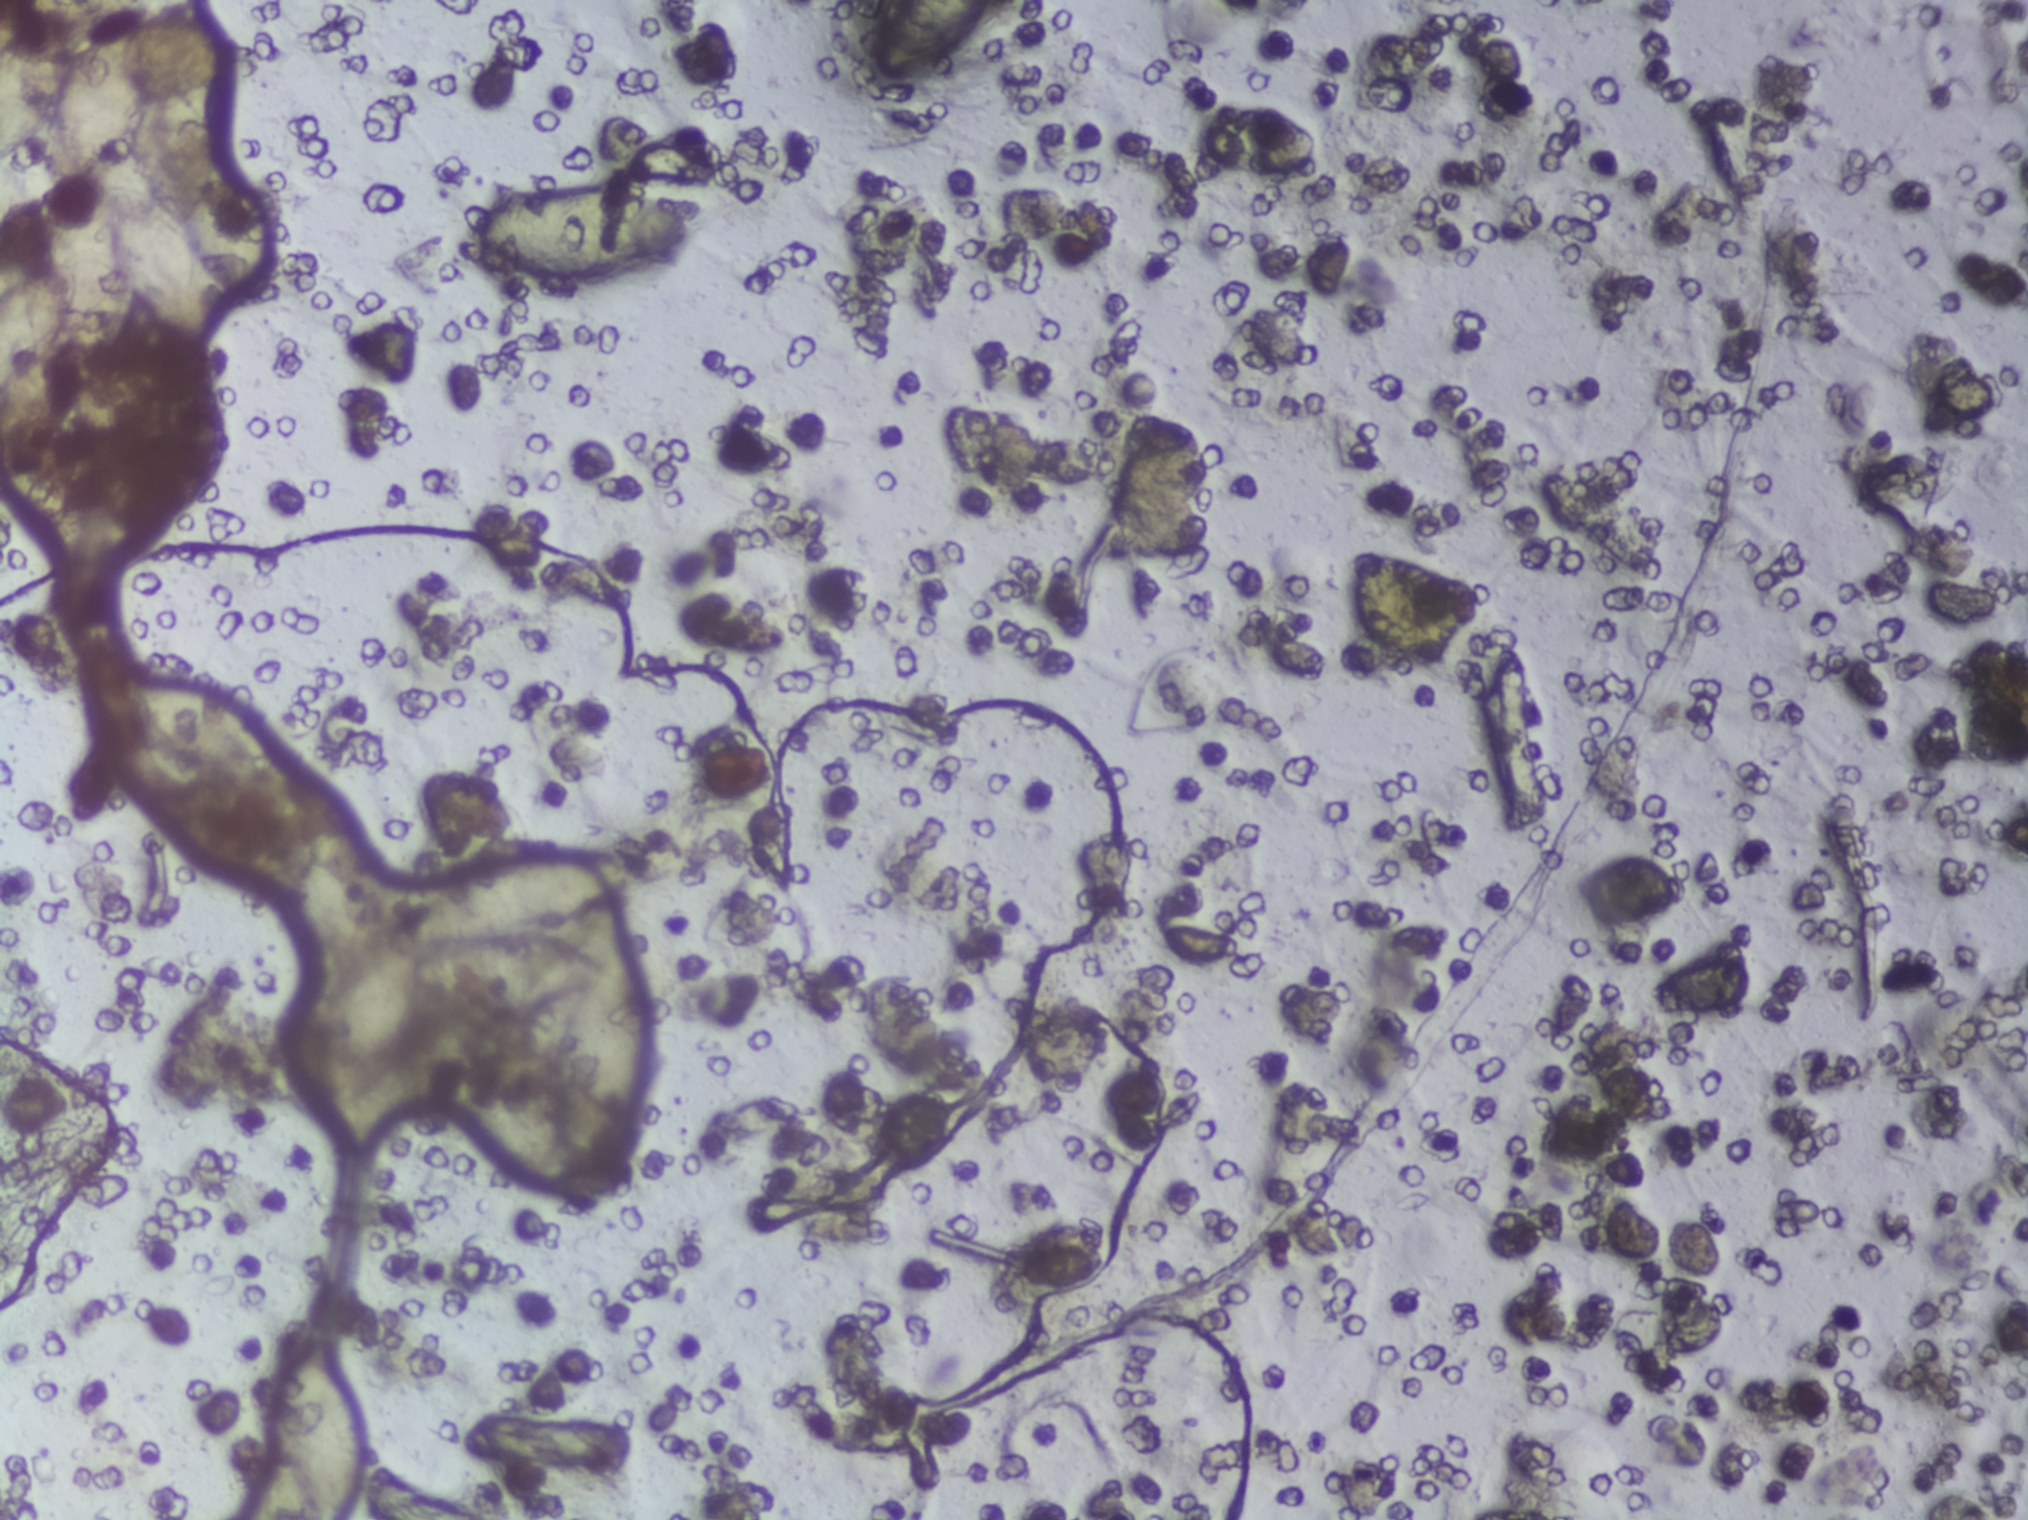
Microscope photograph (4× objective) of a membrane that a urine sample was filtered through. Field of view: about 1.5 mm wide and 1.1 mm high.
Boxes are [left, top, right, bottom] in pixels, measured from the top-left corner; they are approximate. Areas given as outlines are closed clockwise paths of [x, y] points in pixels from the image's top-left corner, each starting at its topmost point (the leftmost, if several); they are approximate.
Findings: five areas outlined as Schistosoma eggs. Locations: outline [55, 0], [95, 0], [96, 30], [134, 8], [148, 28], [165, 0], [194, 0], [201, 8], [213, 40], [205, 147], [271, 217], [279, 238], [279, 274], [261, 300], [222, 296], [217, 328], [204, 339], [173, 339], [134, 305], [121, 344], [91, 380], [75, 378], [53, 344], [31, 373], [0, 391], [0, 280], [42, 256], [40, 204], [56, 172], [49, 128], [25, 152], [0, 163], [0, 40] (a cluster of eggs; reaching the left and top edges of the frame); outline [139, 674], [205, 687], [272, 736], [290, 762], [290, 774], [260, 782], [295, 813], [312, 852], [347, 868], [379, 897], [396, 933], [421, 900], [480, 858], [531, 845], [629, 852], [637, 873], [628, 887], [557, 927], [602, 946], [630, 916], [636, 929], [660, 1029], [658, 1082], [635, 1125], [645, 1143], [644, 1159], [583, 1187], [538, 1184], [499, 1166], [435, 1086], [439, 1071], [467, 1067], [547, 1075], [565, 1006], [545, 1014], [479, 1013], [430, 989], [418, 1029], [374, 1087], [344, 1104], [323, 1106], [324, 1001], [366, 960], [320, 947], [285, 914], [275, 892], [201, 859], [136, 799], [104, 741], [154, 739], [124, 700], [123, 680] (a cluster of eggs); box [240, 1329, 367, 1519] (reaching the bottom edge of the frame); box [471, 183, 690, 292]; box [867, 0, 994, 86] (reaching the top edge of the frame). Eggs that touch can end up inside the same outlined area.